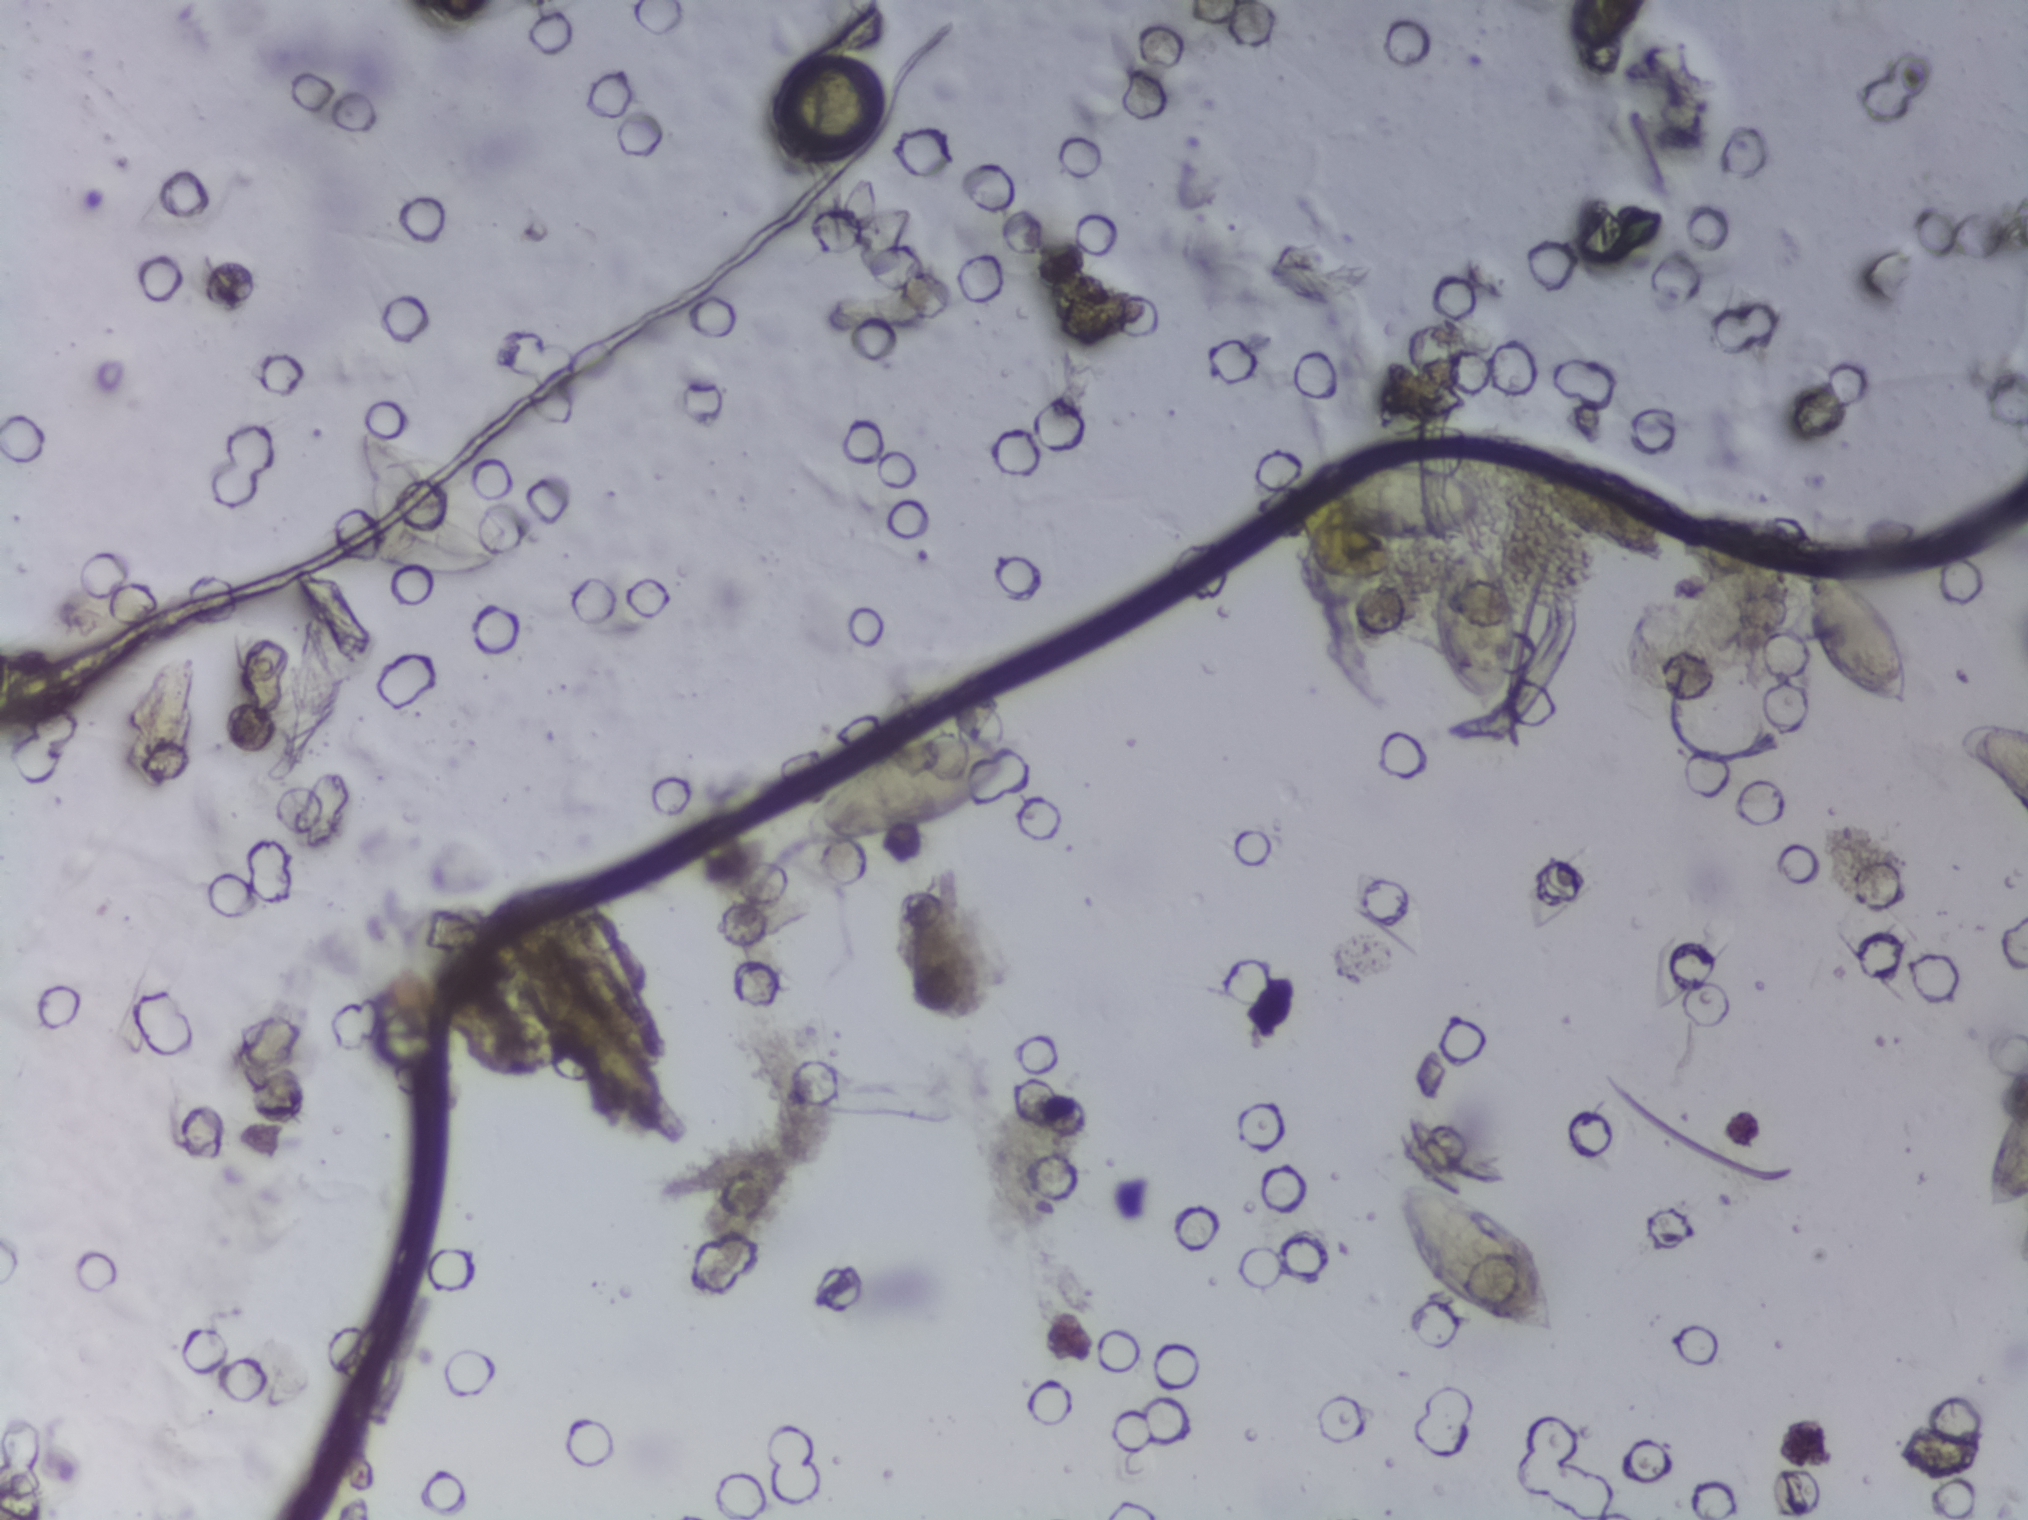
One field of view of a urine filter membrane, 4× objective, 2028 × 1520 pixels. The image covers about 1.5 × 1.1 mm of the membrane.
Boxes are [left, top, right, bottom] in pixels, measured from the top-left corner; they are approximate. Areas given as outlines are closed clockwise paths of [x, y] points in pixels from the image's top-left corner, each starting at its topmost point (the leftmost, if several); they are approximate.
Areas outlined as Schistosoma eggs: box [799, 730, 1028, 847]; outline [1390, 452], [1430, 457], [1471, 475], [1485, 491], [1489, 528], [1468, 538], [1497, 561], [1518, 609], [1514, 678], [1488, 718], [1440, 666], [1435, 575], [1455, 543], [1404, 545], [1332, 521], [1281, 515], [1267, 498], [1284, 475], [1323, 457]; box [1396, 1178, 1557, 1343]; box [1800, 552, 1911, 713]; box [1950, 714, 2027, 823] (reaching the right edge of the frame); box [1976, 1062, 2027, 1215] (reaching the right edge of the frame). Eggs that touch can end up inside the same outlined area.